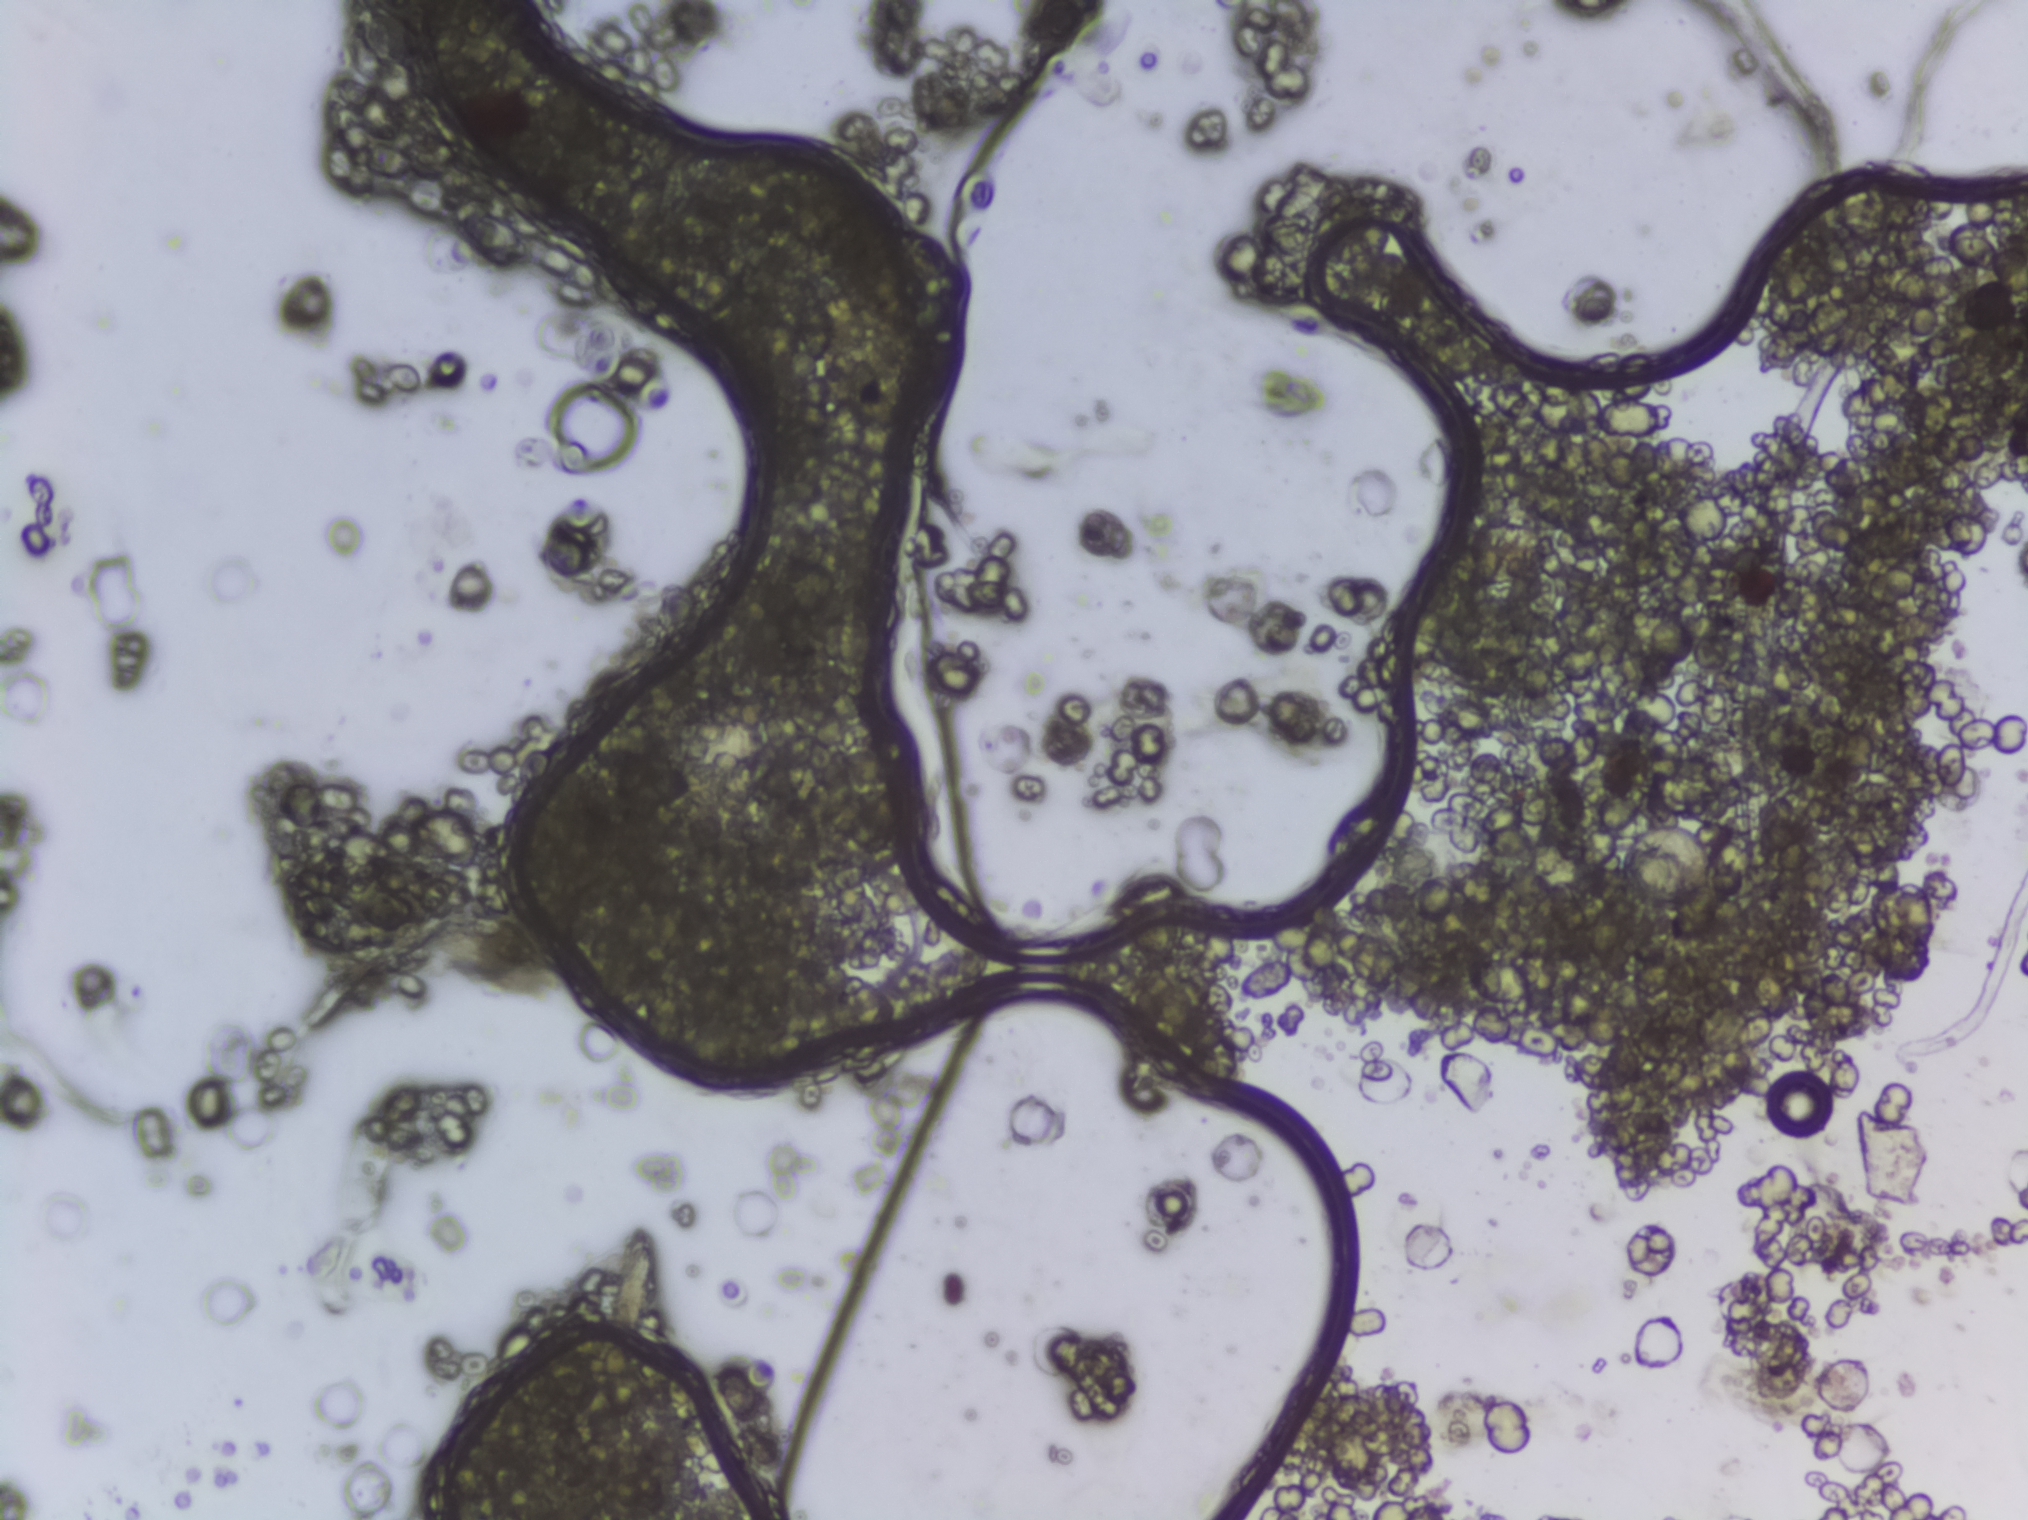
Microscope photograph (4× objective) of a membrane that a urine sample was filtered through.
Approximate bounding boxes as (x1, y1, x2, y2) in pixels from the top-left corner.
No area of this image was outlined as a Schistosoma egg.